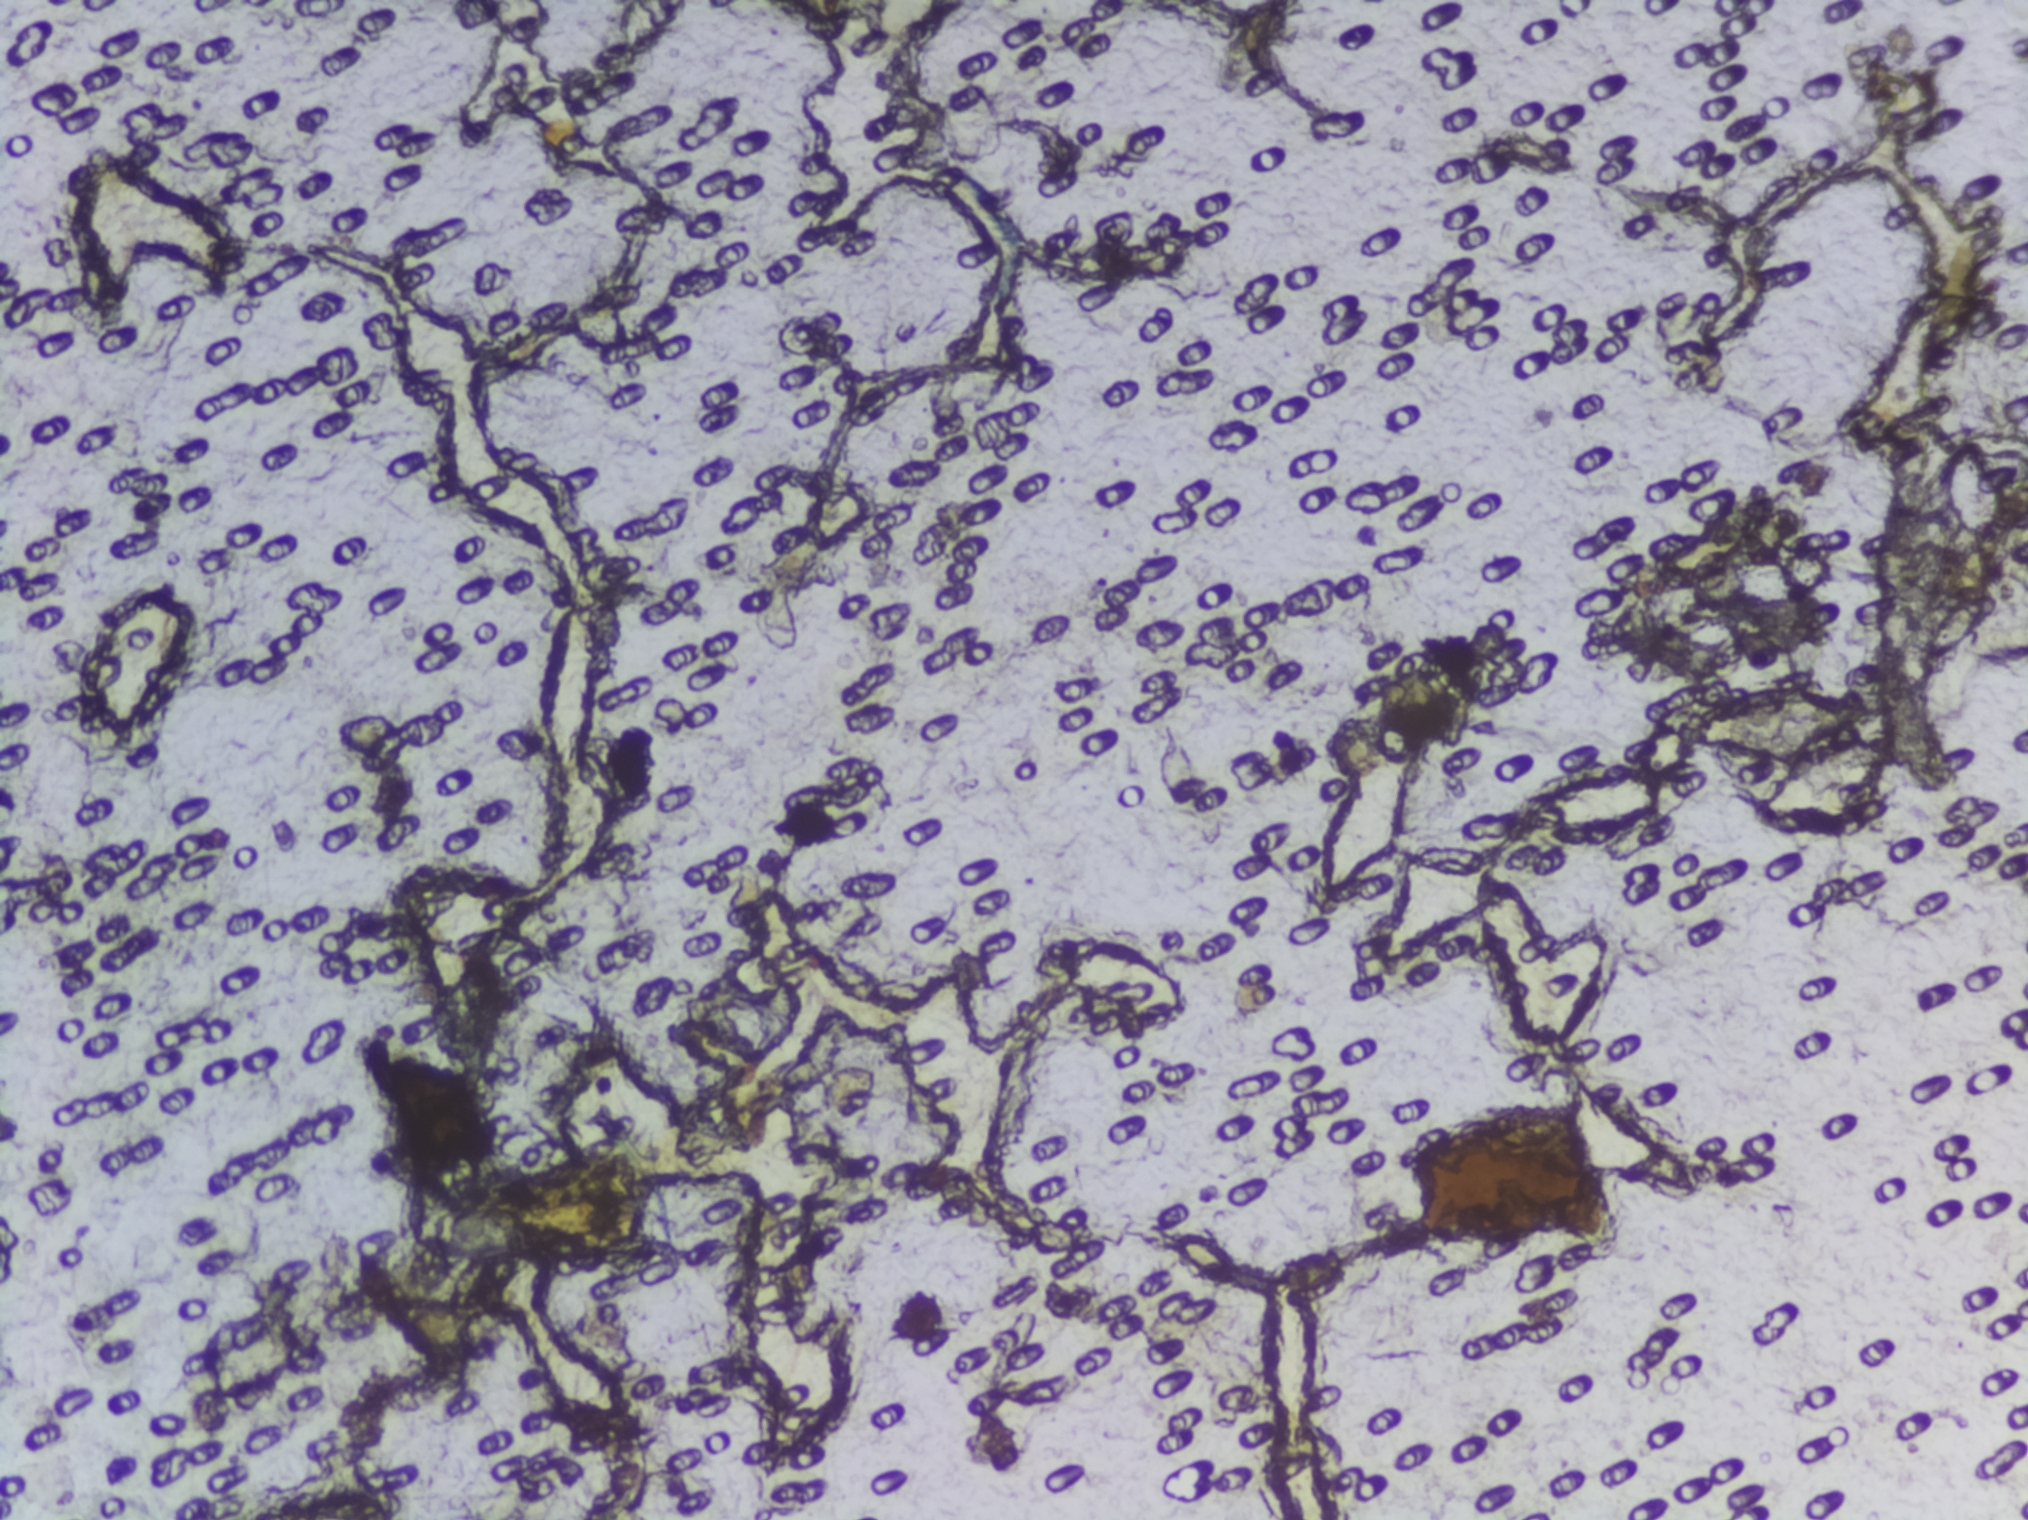
One field of view of a urine filter membrane, 4× objective, 2028 × 1520 pixels.
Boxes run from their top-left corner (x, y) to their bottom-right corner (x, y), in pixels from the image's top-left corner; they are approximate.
Schistosoma eggs: none outlined.